One field of view of a urine filter membrane, 4× objective, 2028 × 1520 pixels.
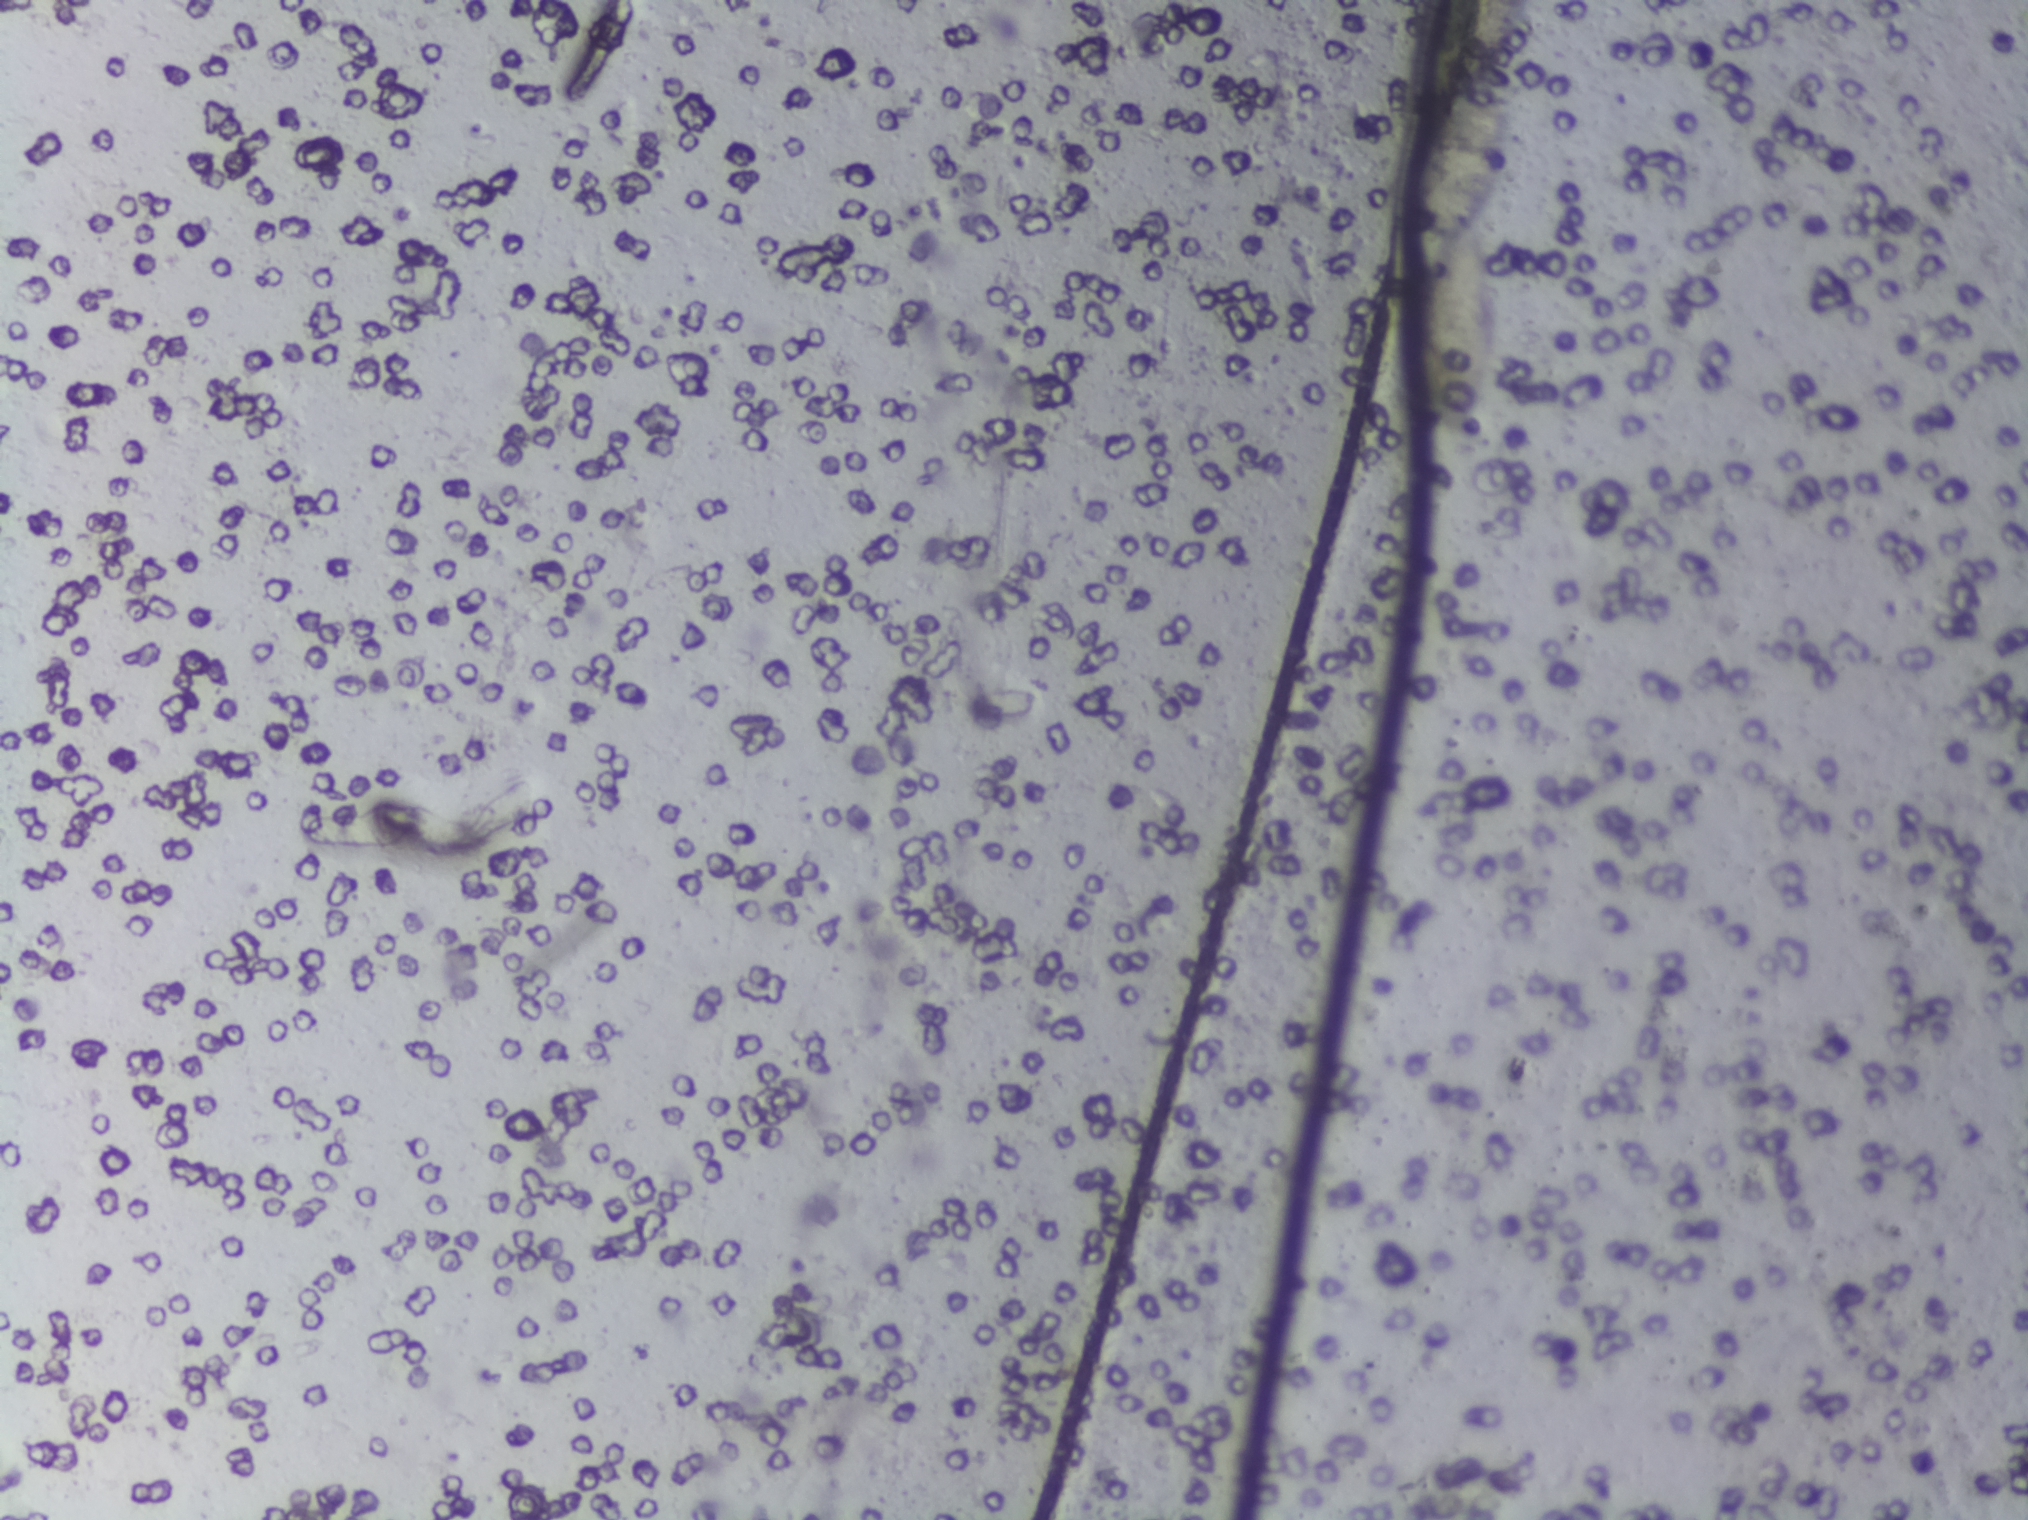
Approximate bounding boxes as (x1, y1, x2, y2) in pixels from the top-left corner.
Schistosoma eggs, outlined areas: (1384, 0, 1527, 434) (reaching the top edge of the frame). A single outlined area may contain several eggs.